Urine filter membrane photographed through a 4× microscope objective. The image covers about 1.5 × 1.1 mm of the membrane.
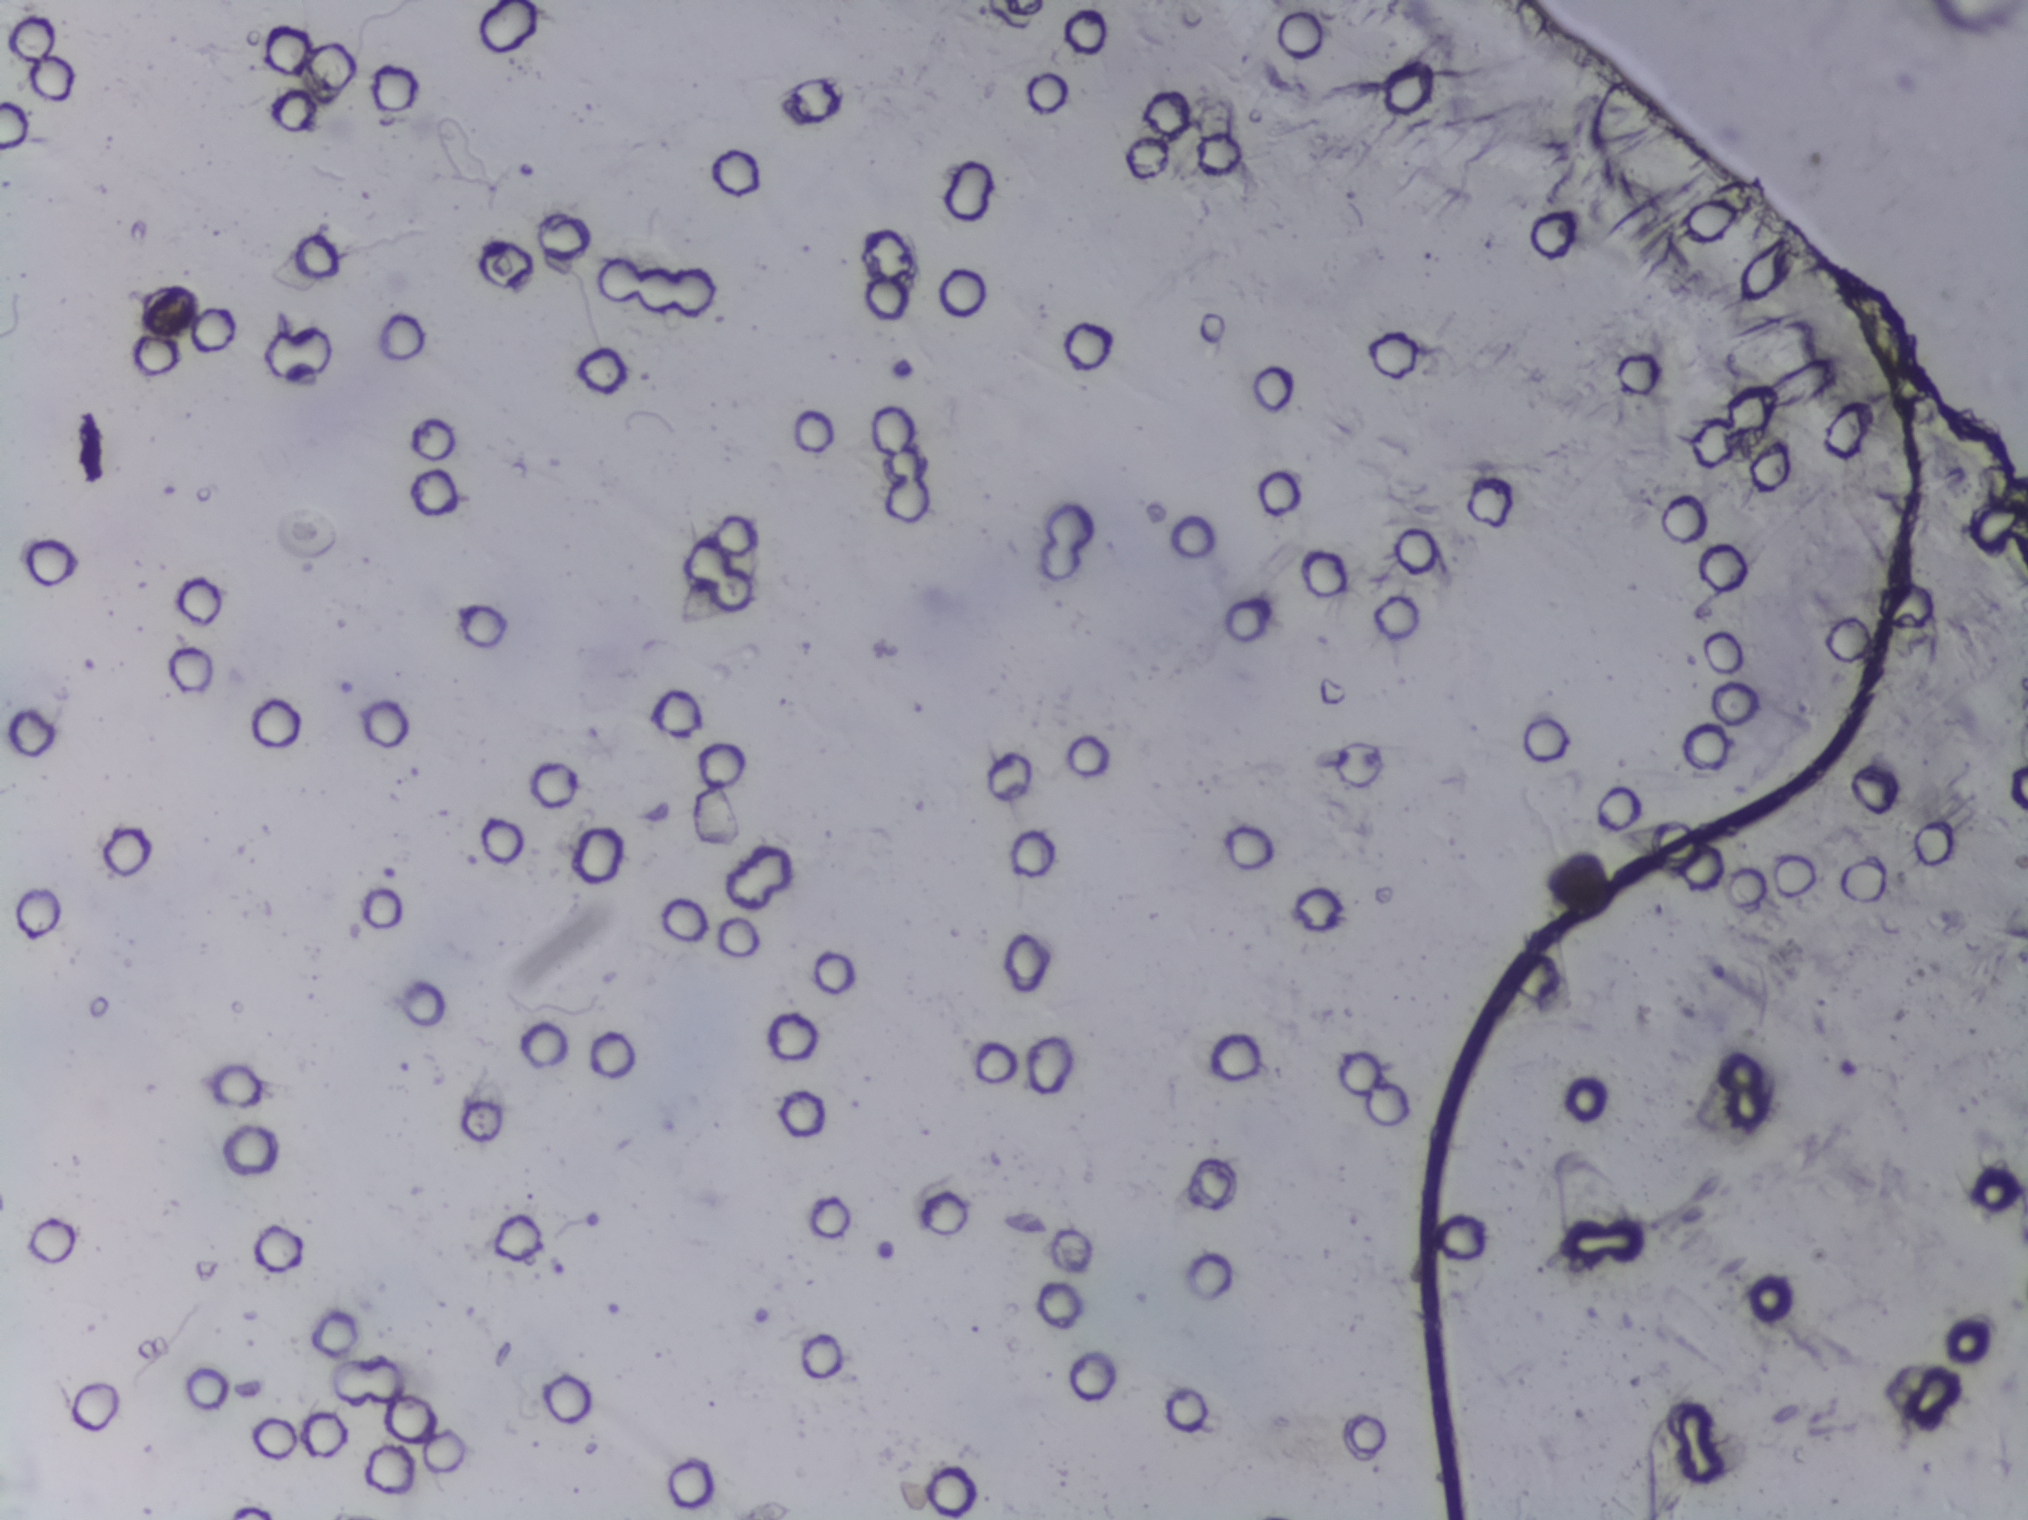
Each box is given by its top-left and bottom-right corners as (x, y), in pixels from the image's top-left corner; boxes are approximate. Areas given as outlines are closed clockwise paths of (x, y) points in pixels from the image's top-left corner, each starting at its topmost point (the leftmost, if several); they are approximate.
The expert annotation marks no Schistosoma egg in this field of view.